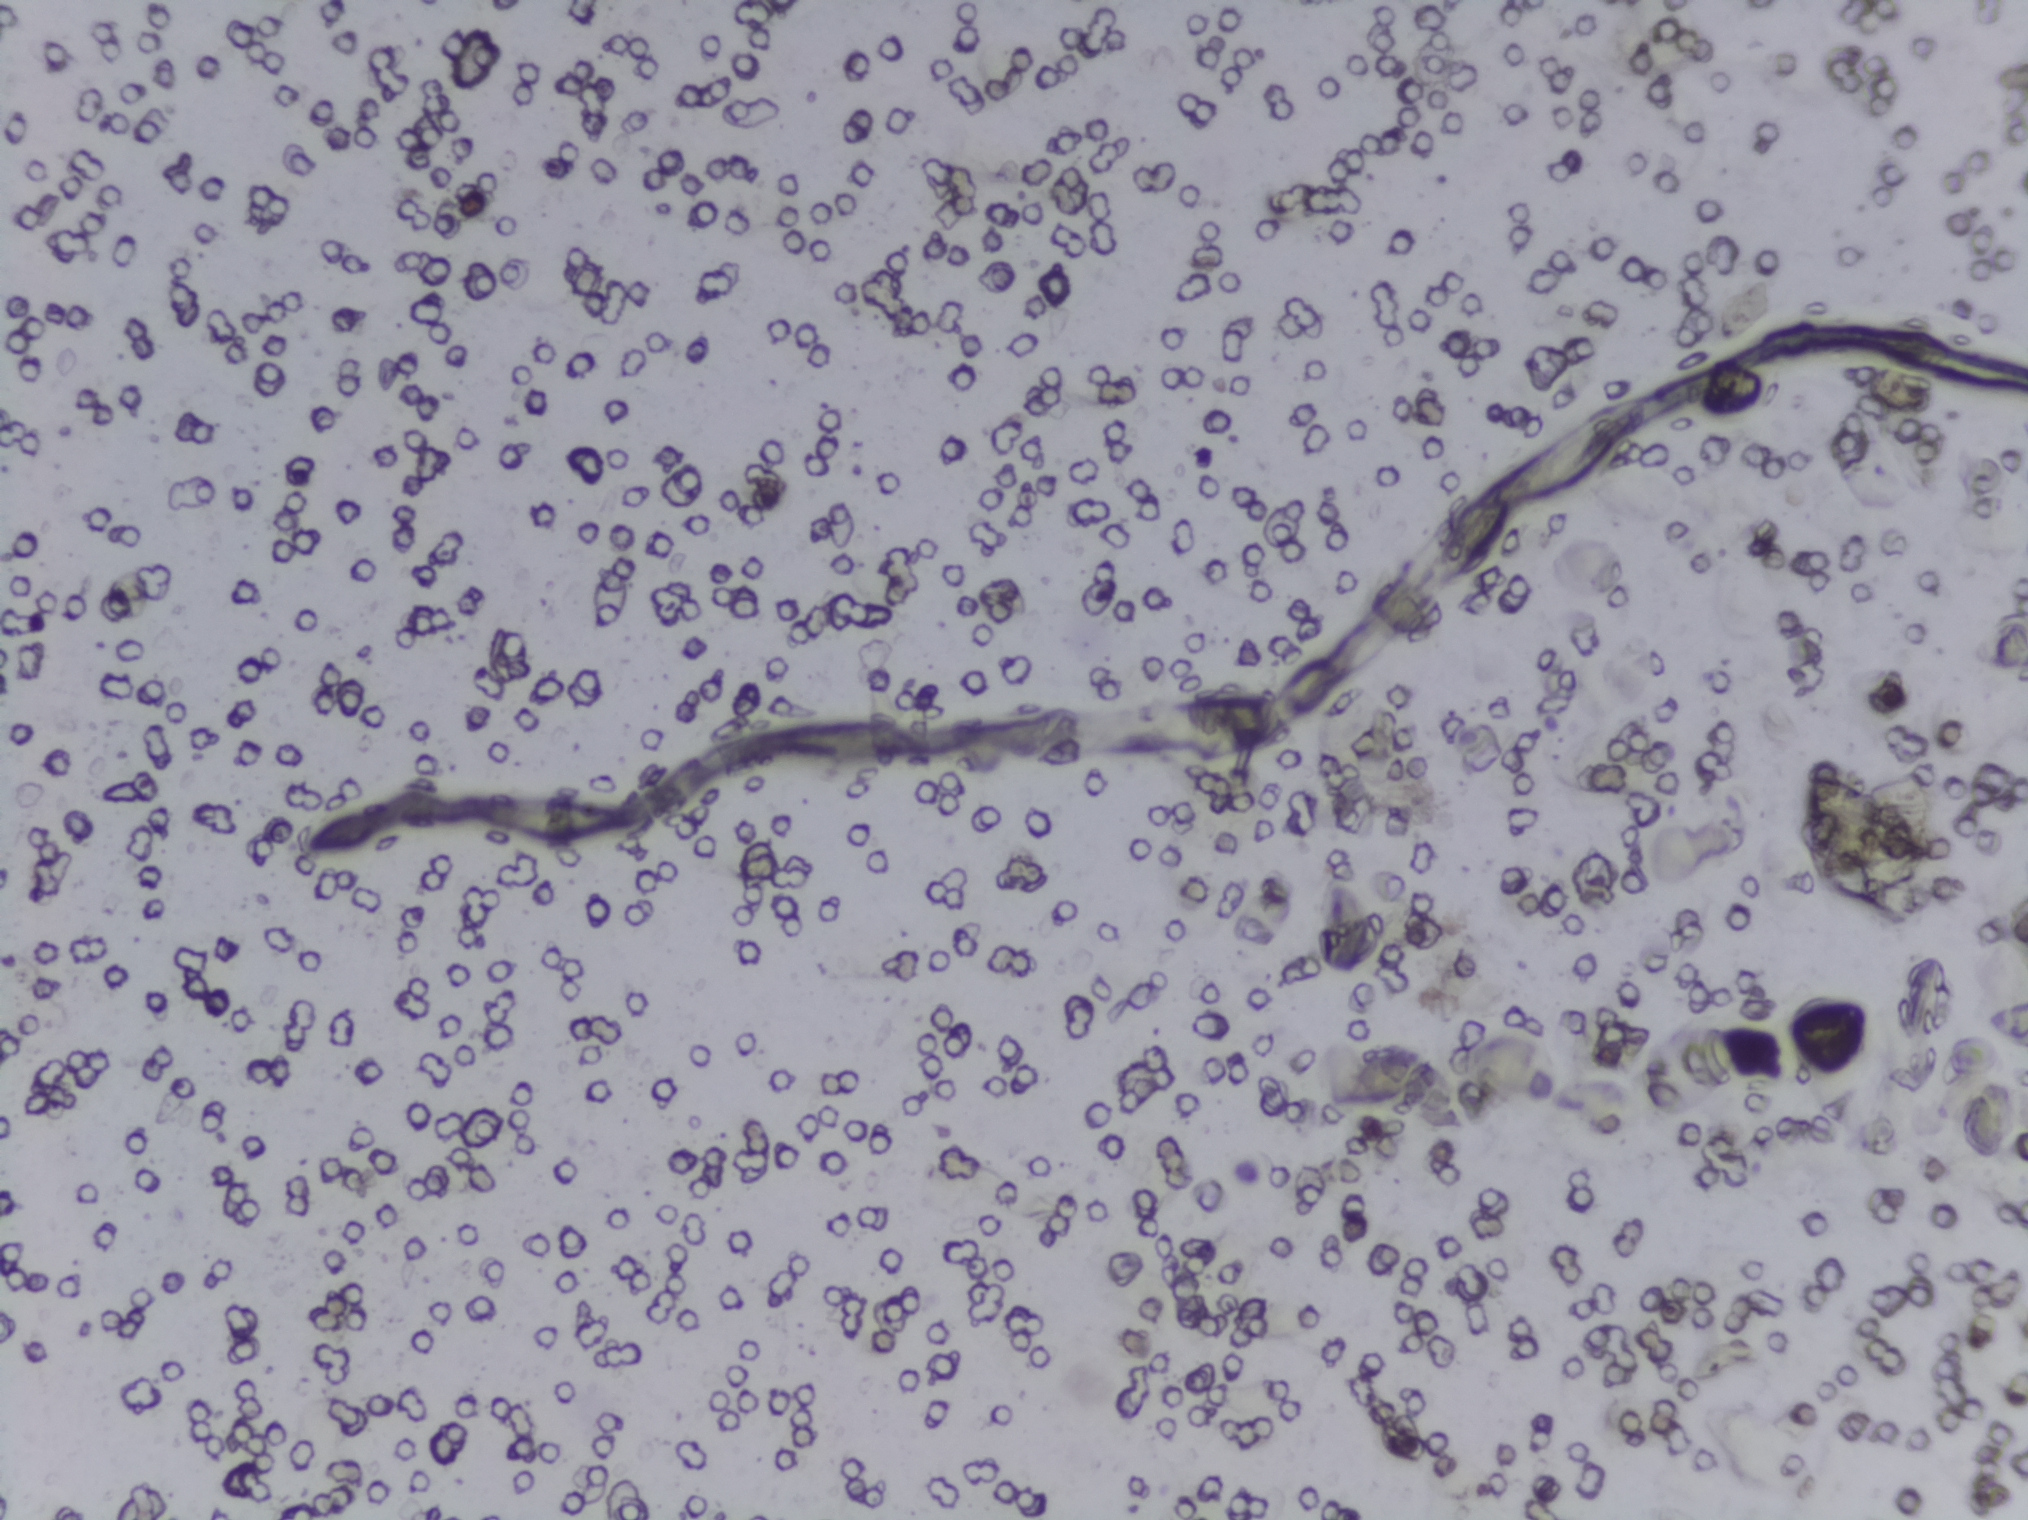
One field of view of a urine filter membrane, 4× objective, 2028 × 1520 pixels.
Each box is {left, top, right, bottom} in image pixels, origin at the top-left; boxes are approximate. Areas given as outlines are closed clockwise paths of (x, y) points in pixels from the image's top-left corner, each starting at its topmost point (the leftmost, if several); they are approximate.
Schistosoma eggs: none outlined.